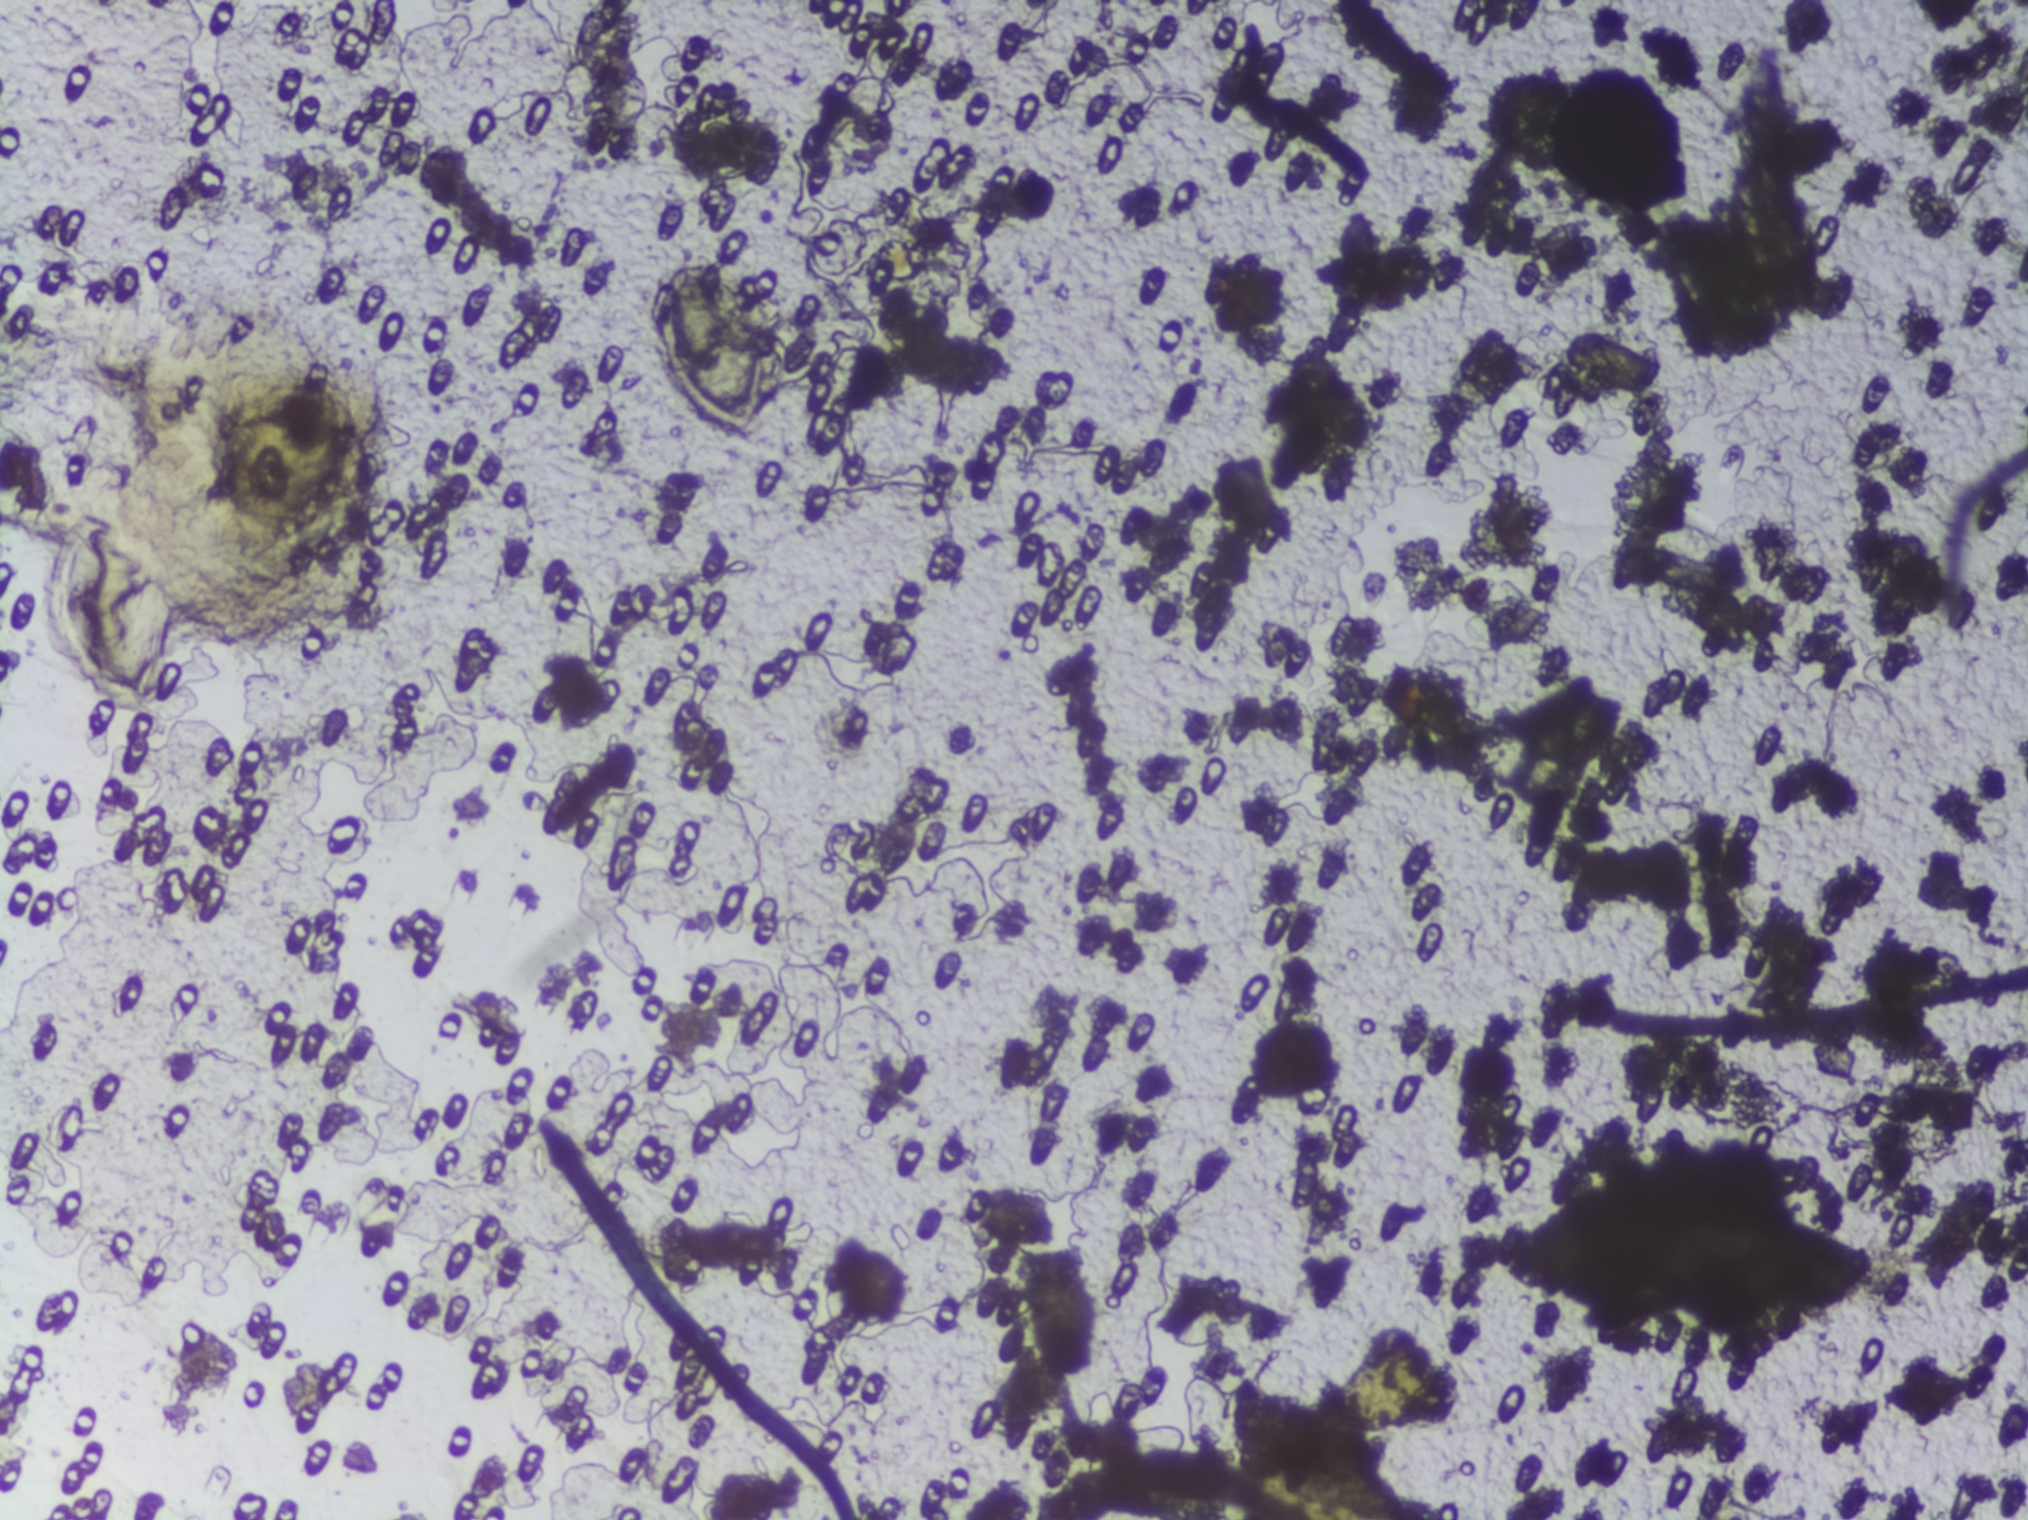
Photograph from an automated digital microscope: urine filter membrane, 4× objective.
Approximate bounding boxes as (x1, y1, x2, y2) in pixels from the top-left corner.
Schistosoma eggs are outlined in one area of this image: (643, 254, 782, 450). A single outlined area may contain several eggs. Any one outlined egg may, rarely, be S. mansoni rather than S. haematobium.